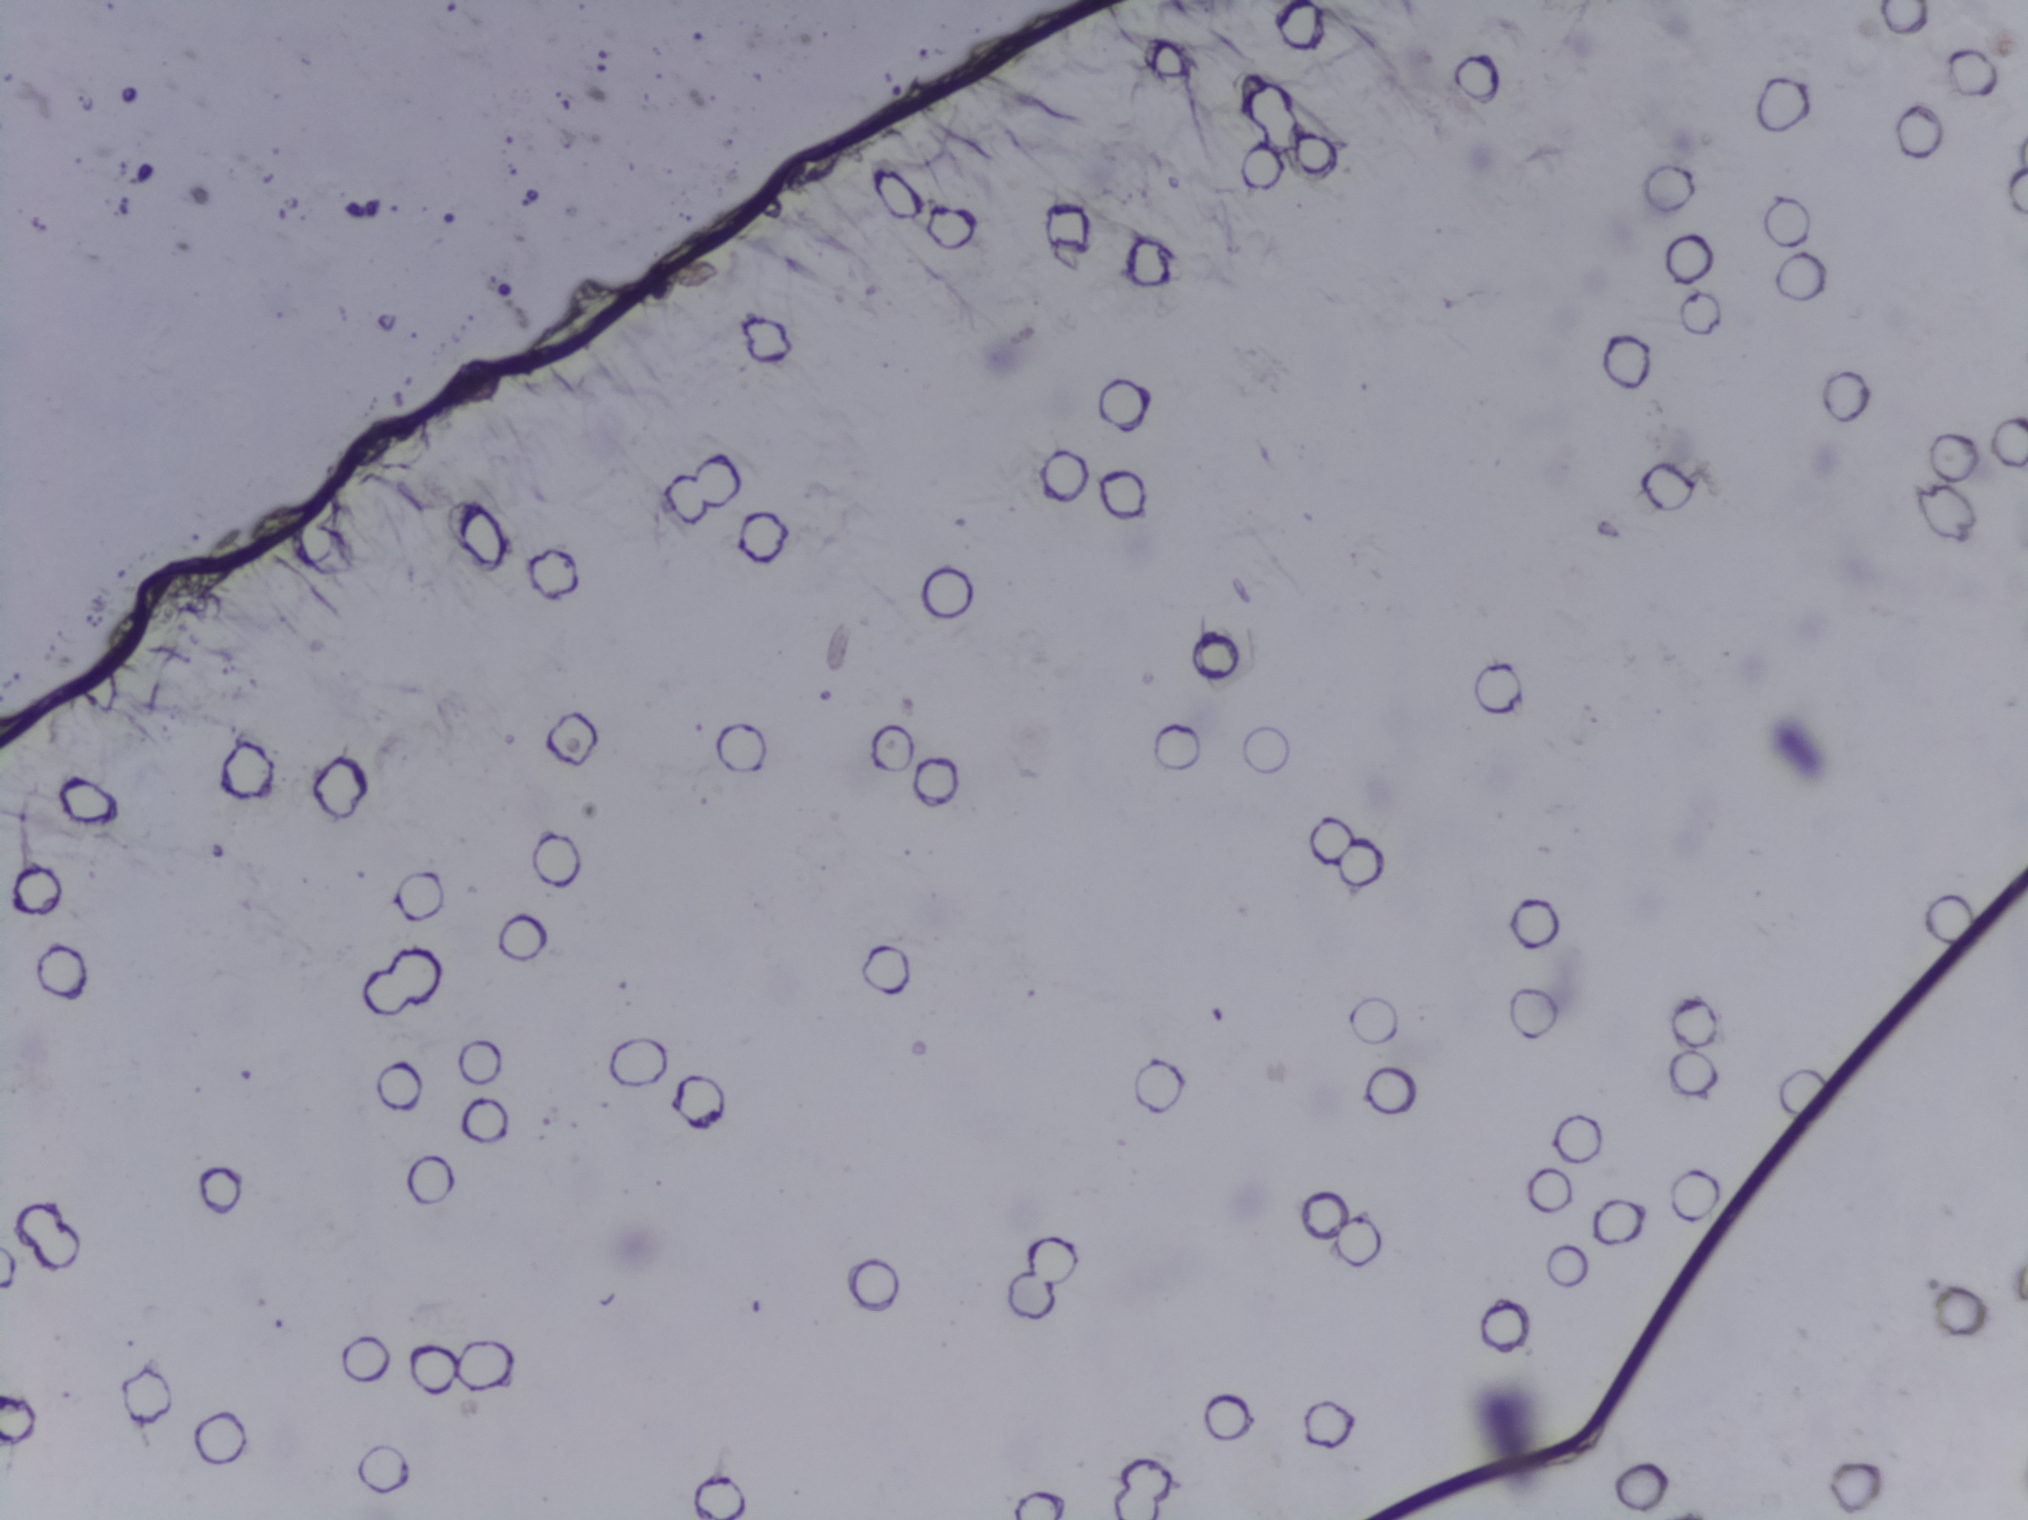
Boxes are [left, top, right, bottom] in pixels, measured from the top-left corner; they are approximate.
The expert annotation outlines no Schistosoma egg in this image.
One field of view of a urine filter membrane, 4× objective, 2028 × 1520 pixels.